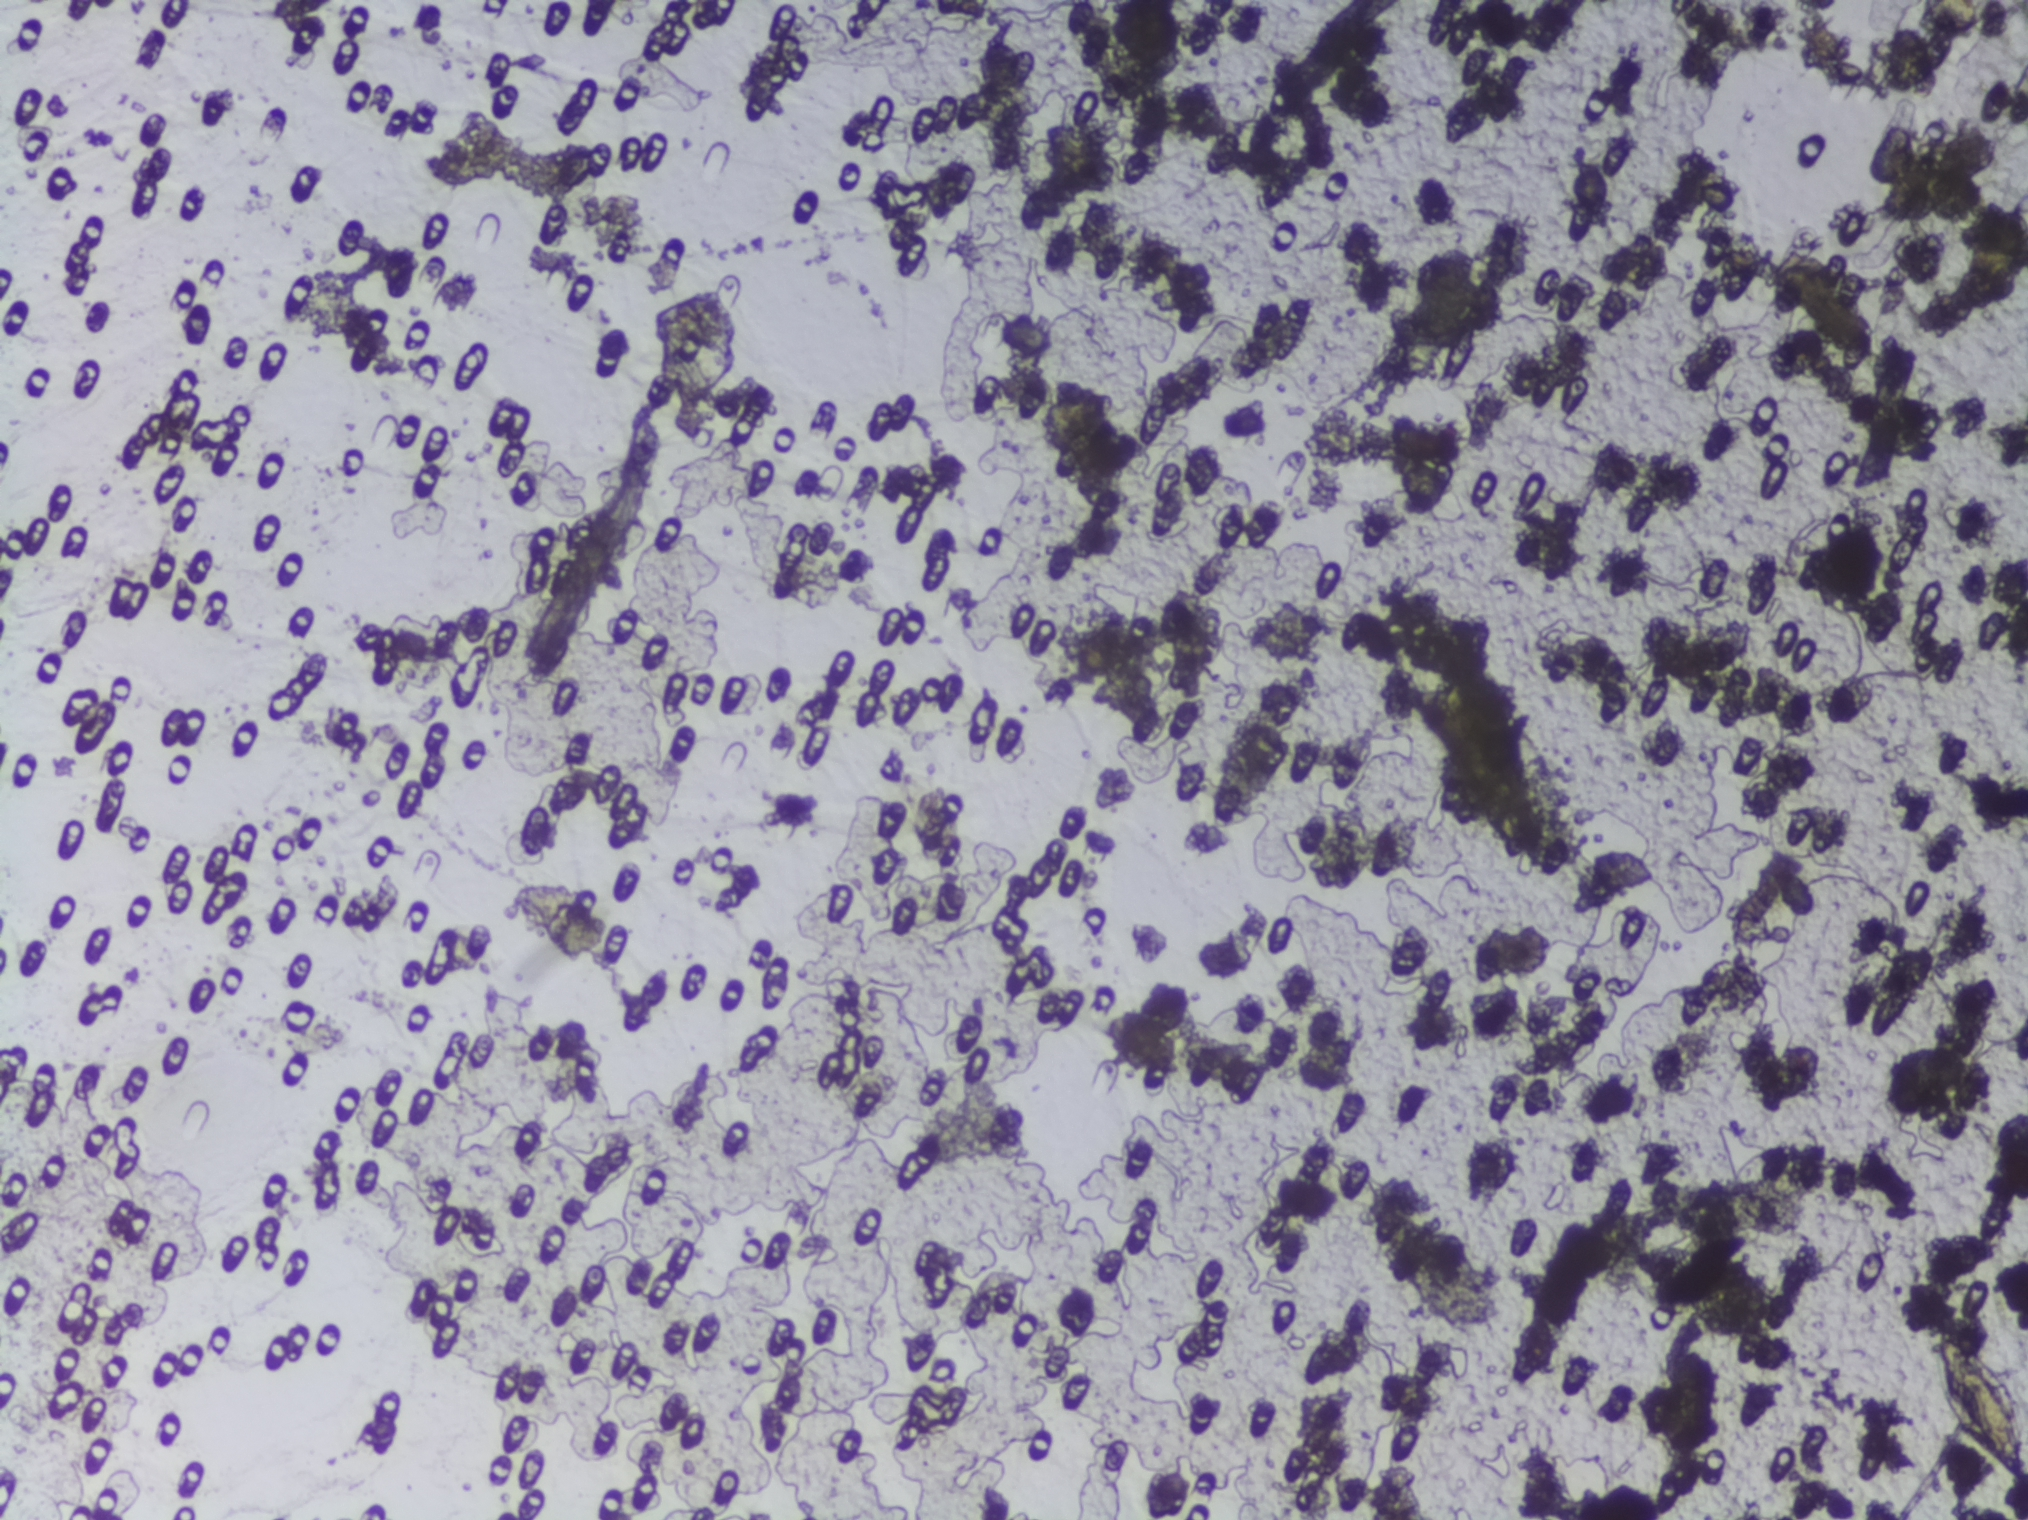
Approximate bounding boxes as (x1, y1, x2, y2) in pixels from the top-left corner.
The expert annotation outlines Schistosoma eggs at (1931, 1319, 2025, 1485). About 0.3% of the image's pixels are marked (the marked pixels themselves, not the box around them). Eggs that touch can end up inside the same outlined area.
Urine filtration membrane under a 4× objective, photographed by an automated digital microscope.